Microscope photograph (4× objective) of a membrane that a urine sample was filtered through.
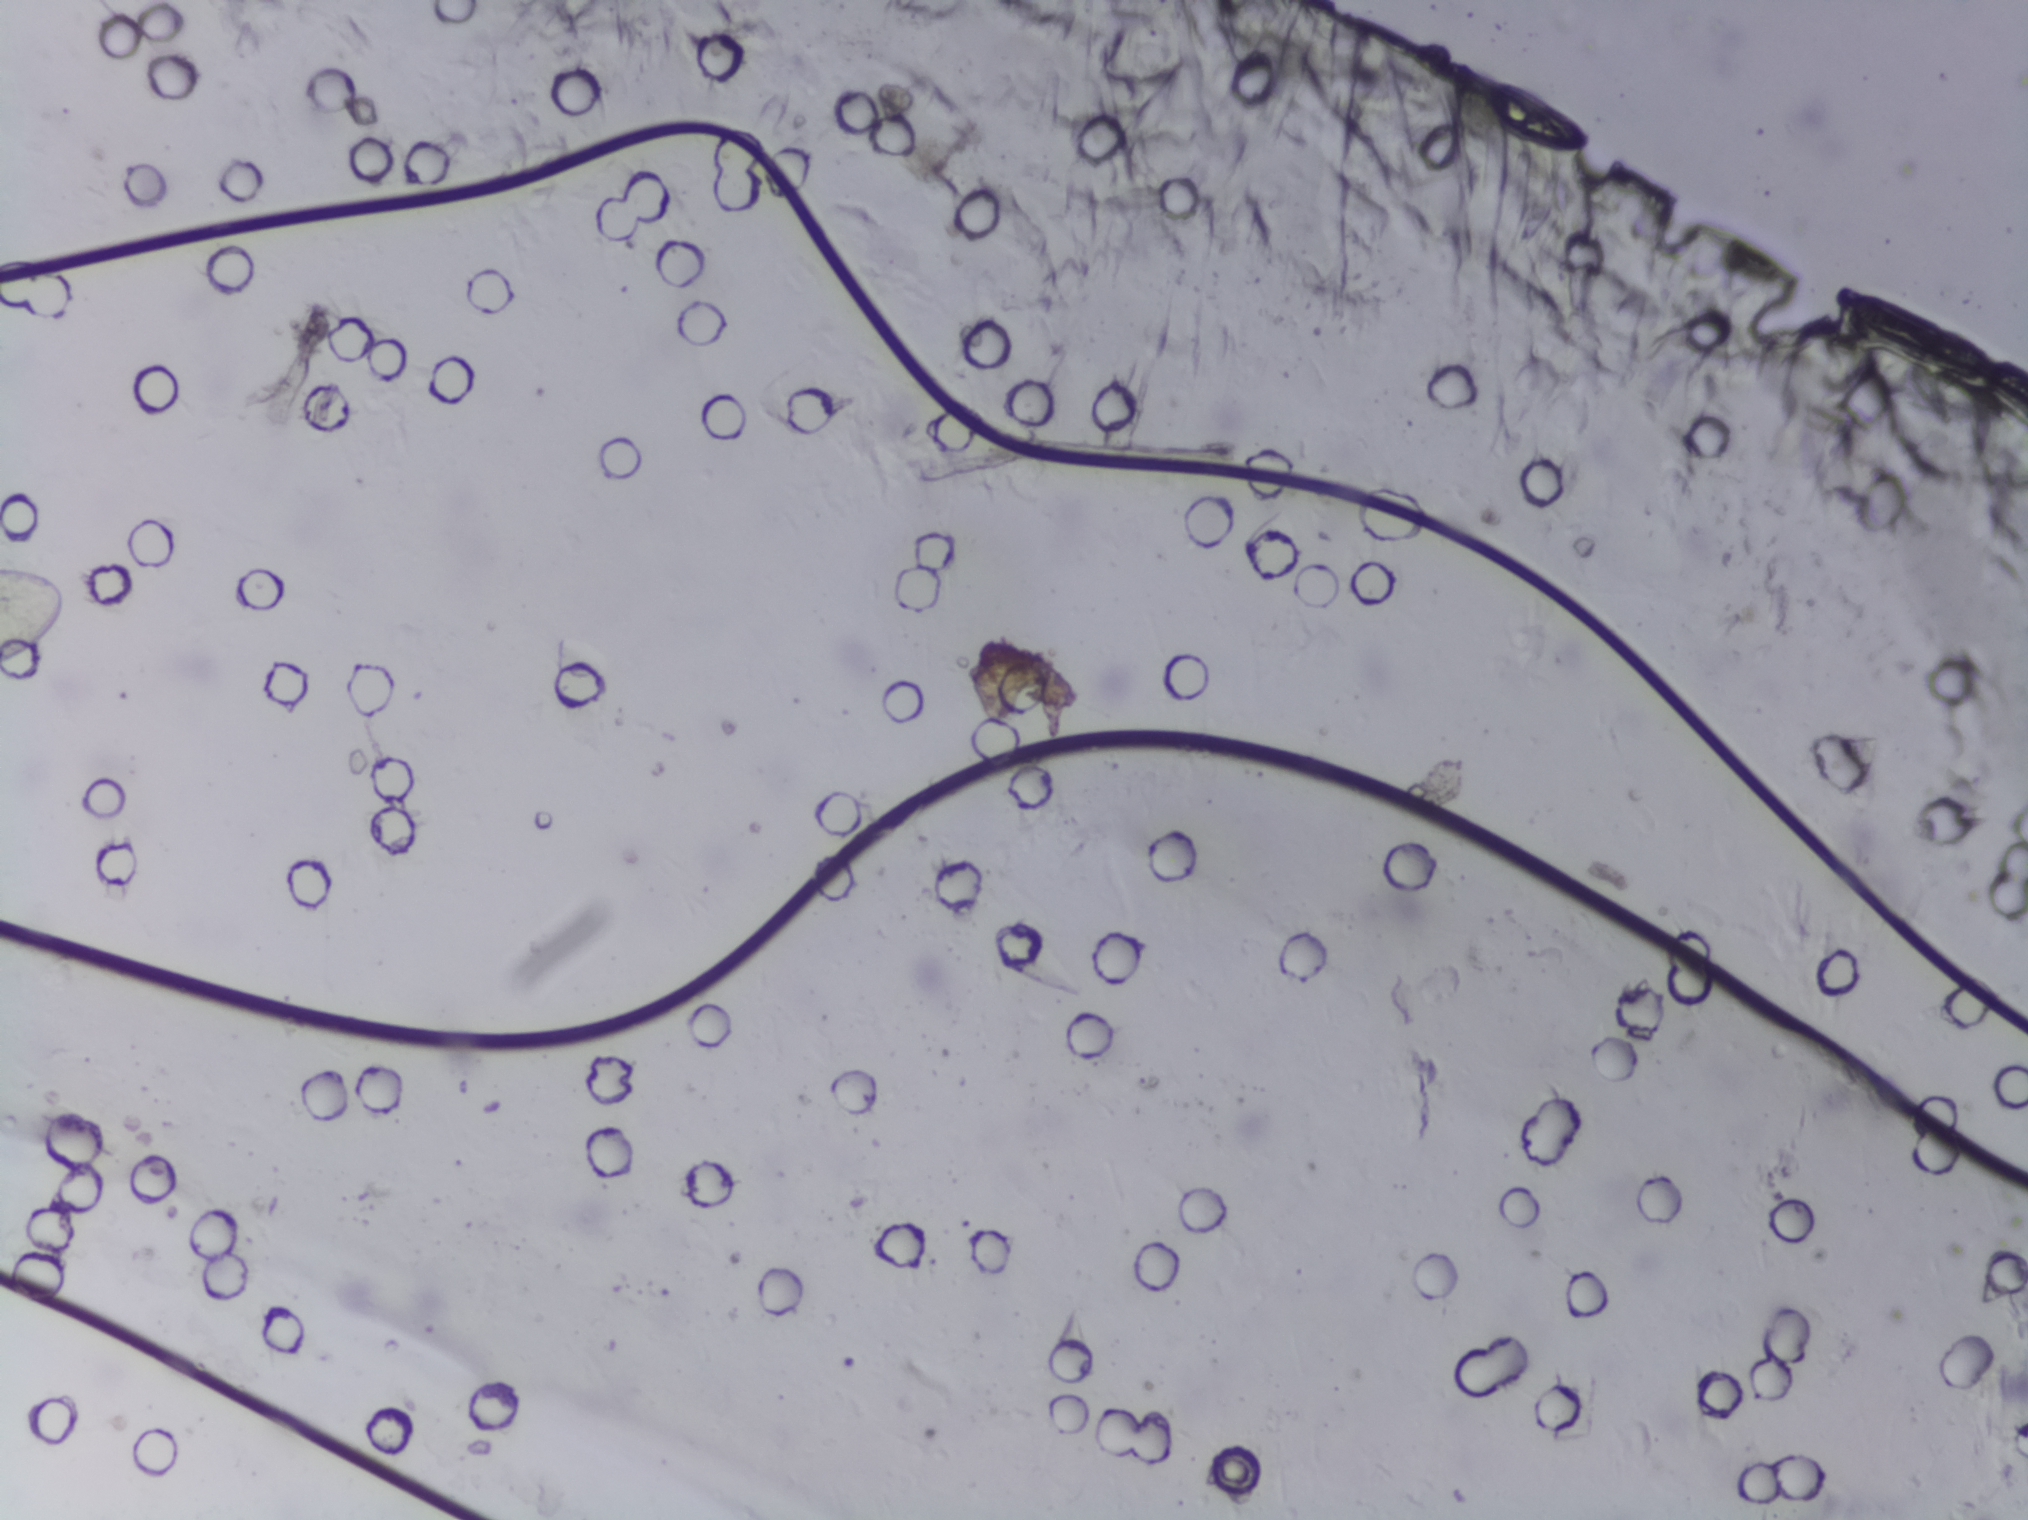
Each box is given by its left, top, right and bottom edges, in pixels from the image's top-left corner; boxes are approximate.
Outlined Schistosoma egg areas:
1. (left=0, top=555, right=66, bottom=670) (reaching the left edge of the frame)
Marked pixels, not the box around them: about 0.2% of the image. A single outlined area may contain several eggs.